One field of view of a urine filter membrane, 4× objective, 2028 × 1520 pixels.
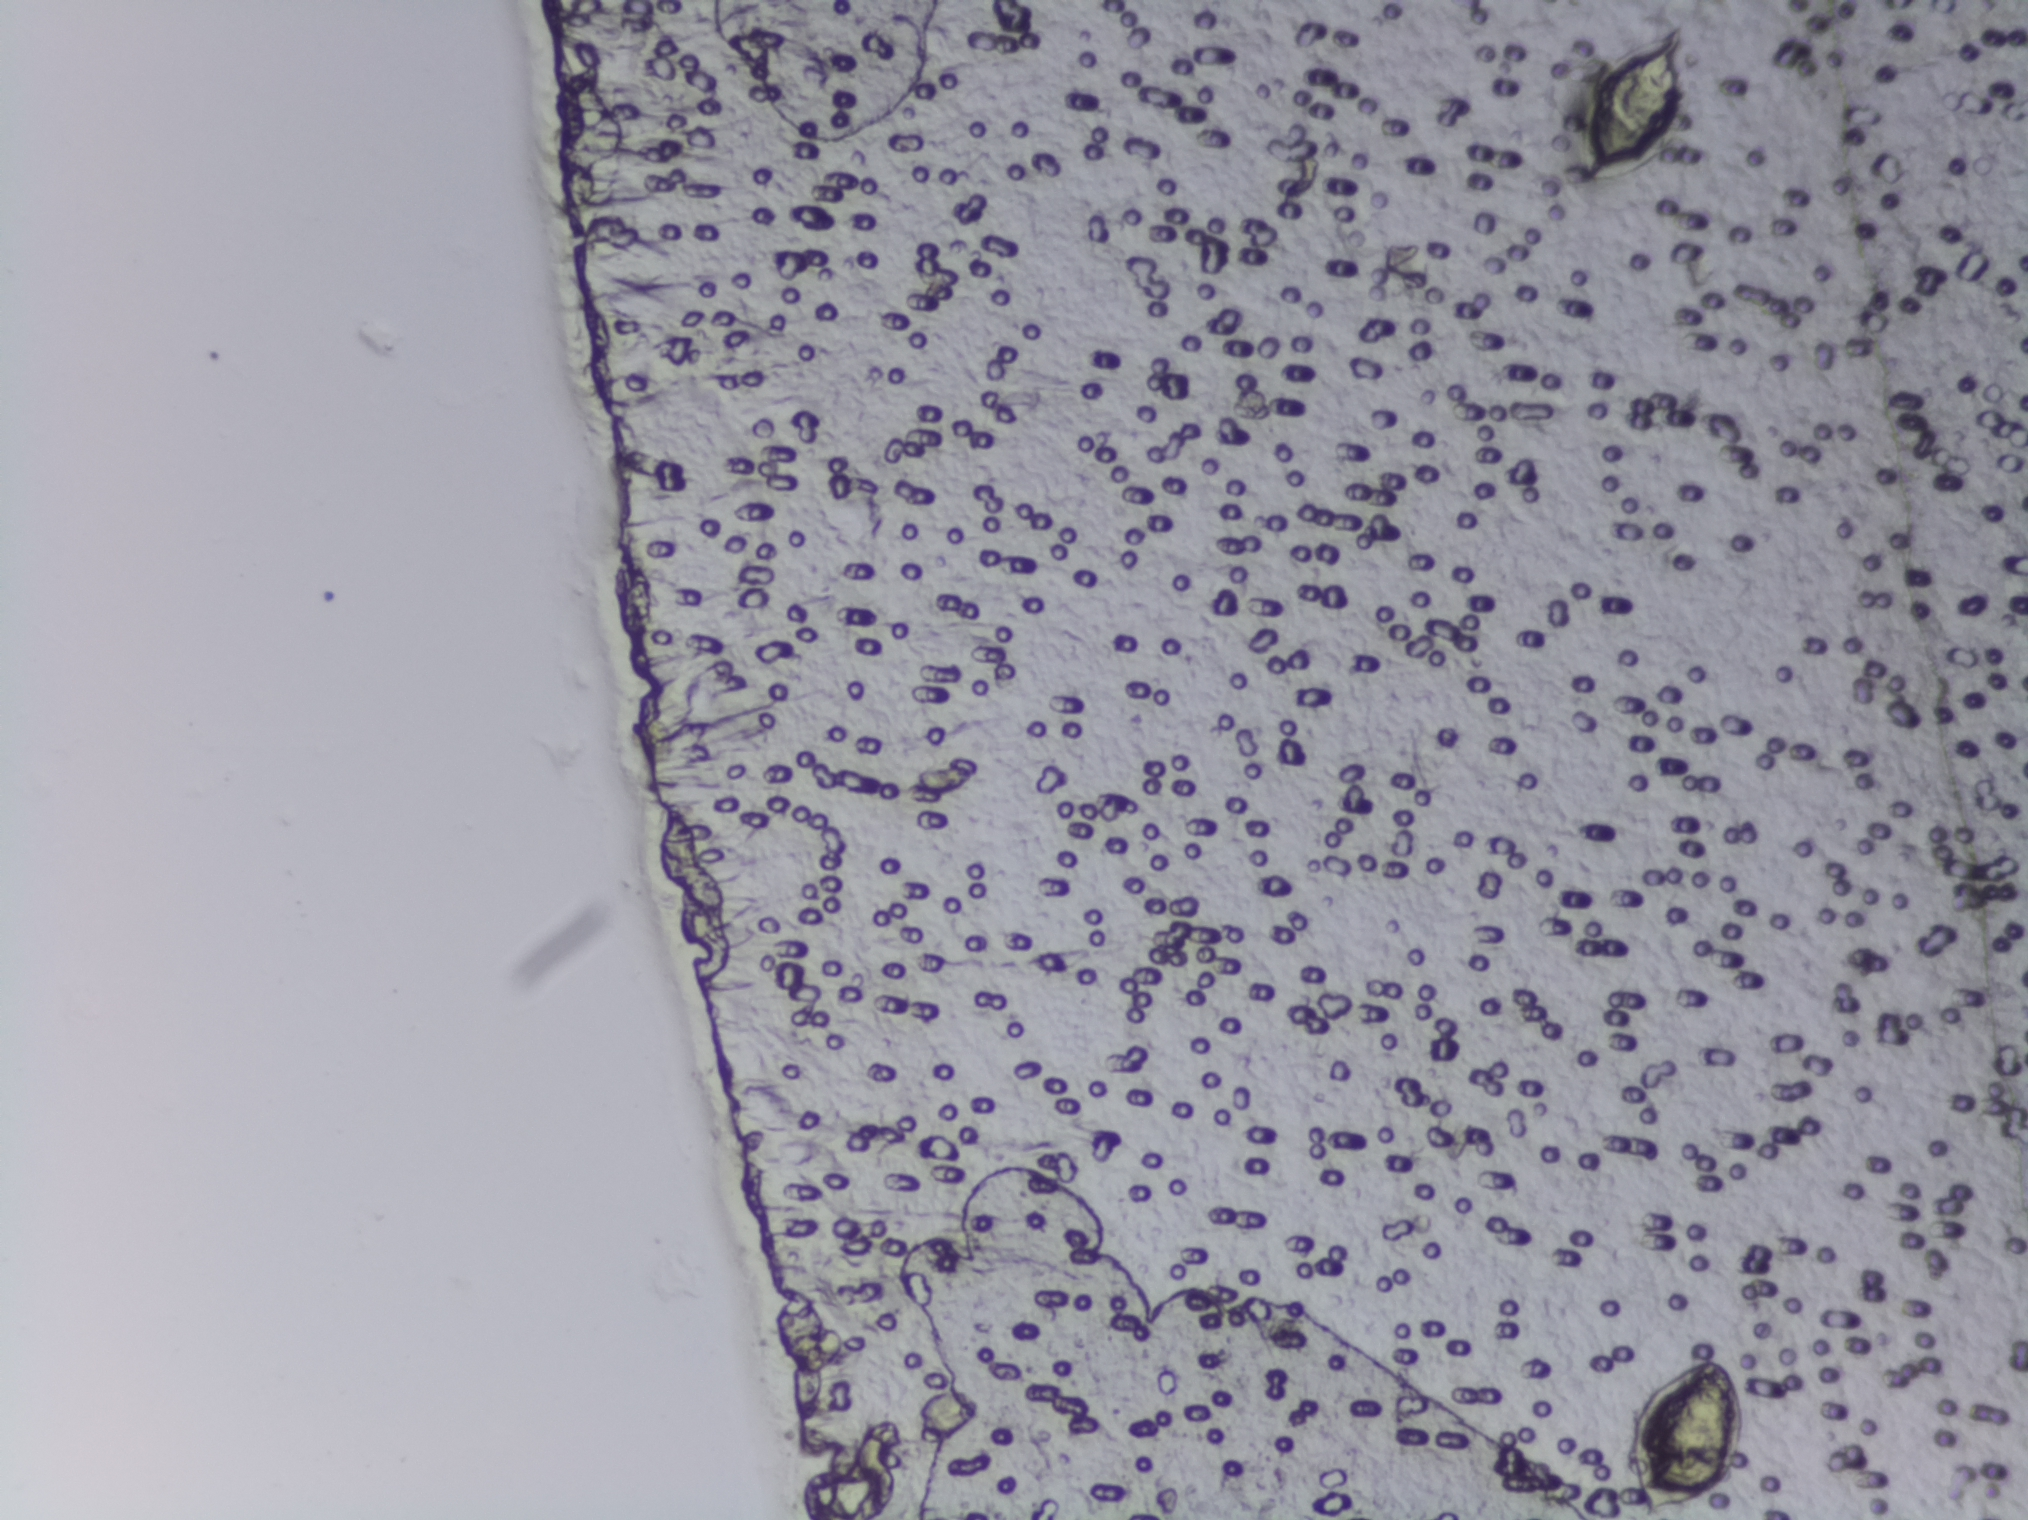
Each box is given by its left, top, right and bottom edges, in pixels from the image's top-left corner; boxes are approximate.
Two areas of this image are outlined as Schistosoma eggs, from left to right: (left=1570, top=22, right=1689, bottom=186) and (left=1625, top=1356, right=1751, bottom=1519) (reaching the bottom edge of the frame). An outlined area can hold more than one egg.